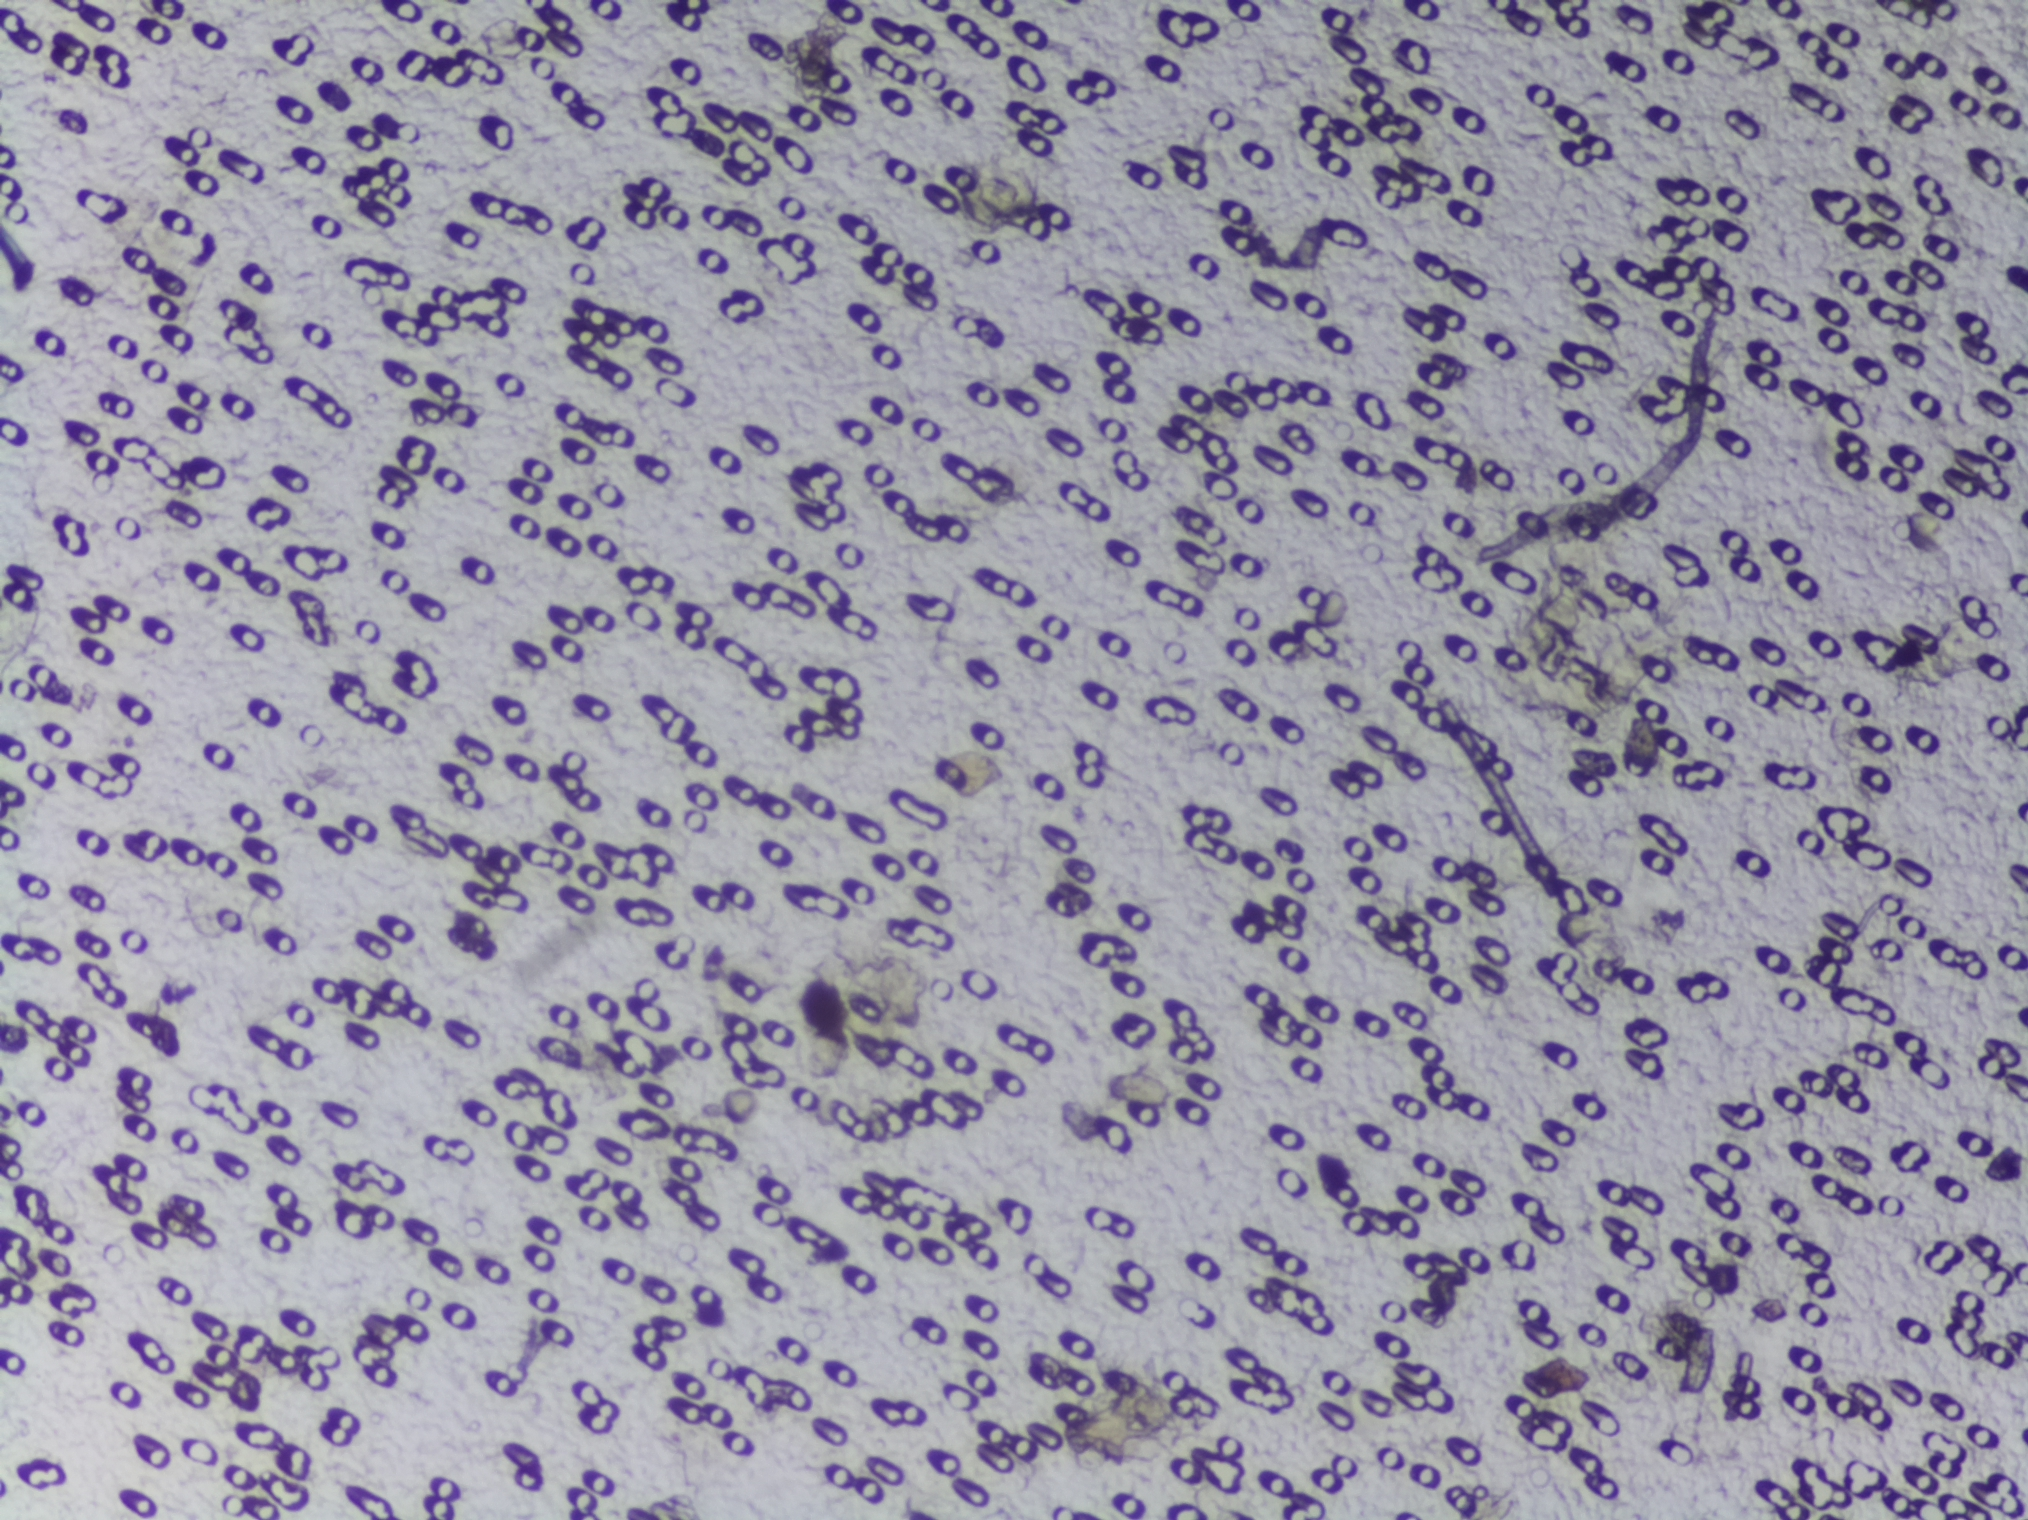
Microscope photograph (4× objective) of a membrane that a urine sample was filtered through.
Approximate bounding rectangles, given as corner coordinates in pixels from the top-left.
Schistosoma egg areas, outlined: (x1=1109, y1=1069, x2=1172, y2=1108); (x1=1621, y1=711, x2=1662, y2=780). Eggs that touch can end up inside the same outlined area.